Photomicrograph of a urine filtration membrane, 4× objective.
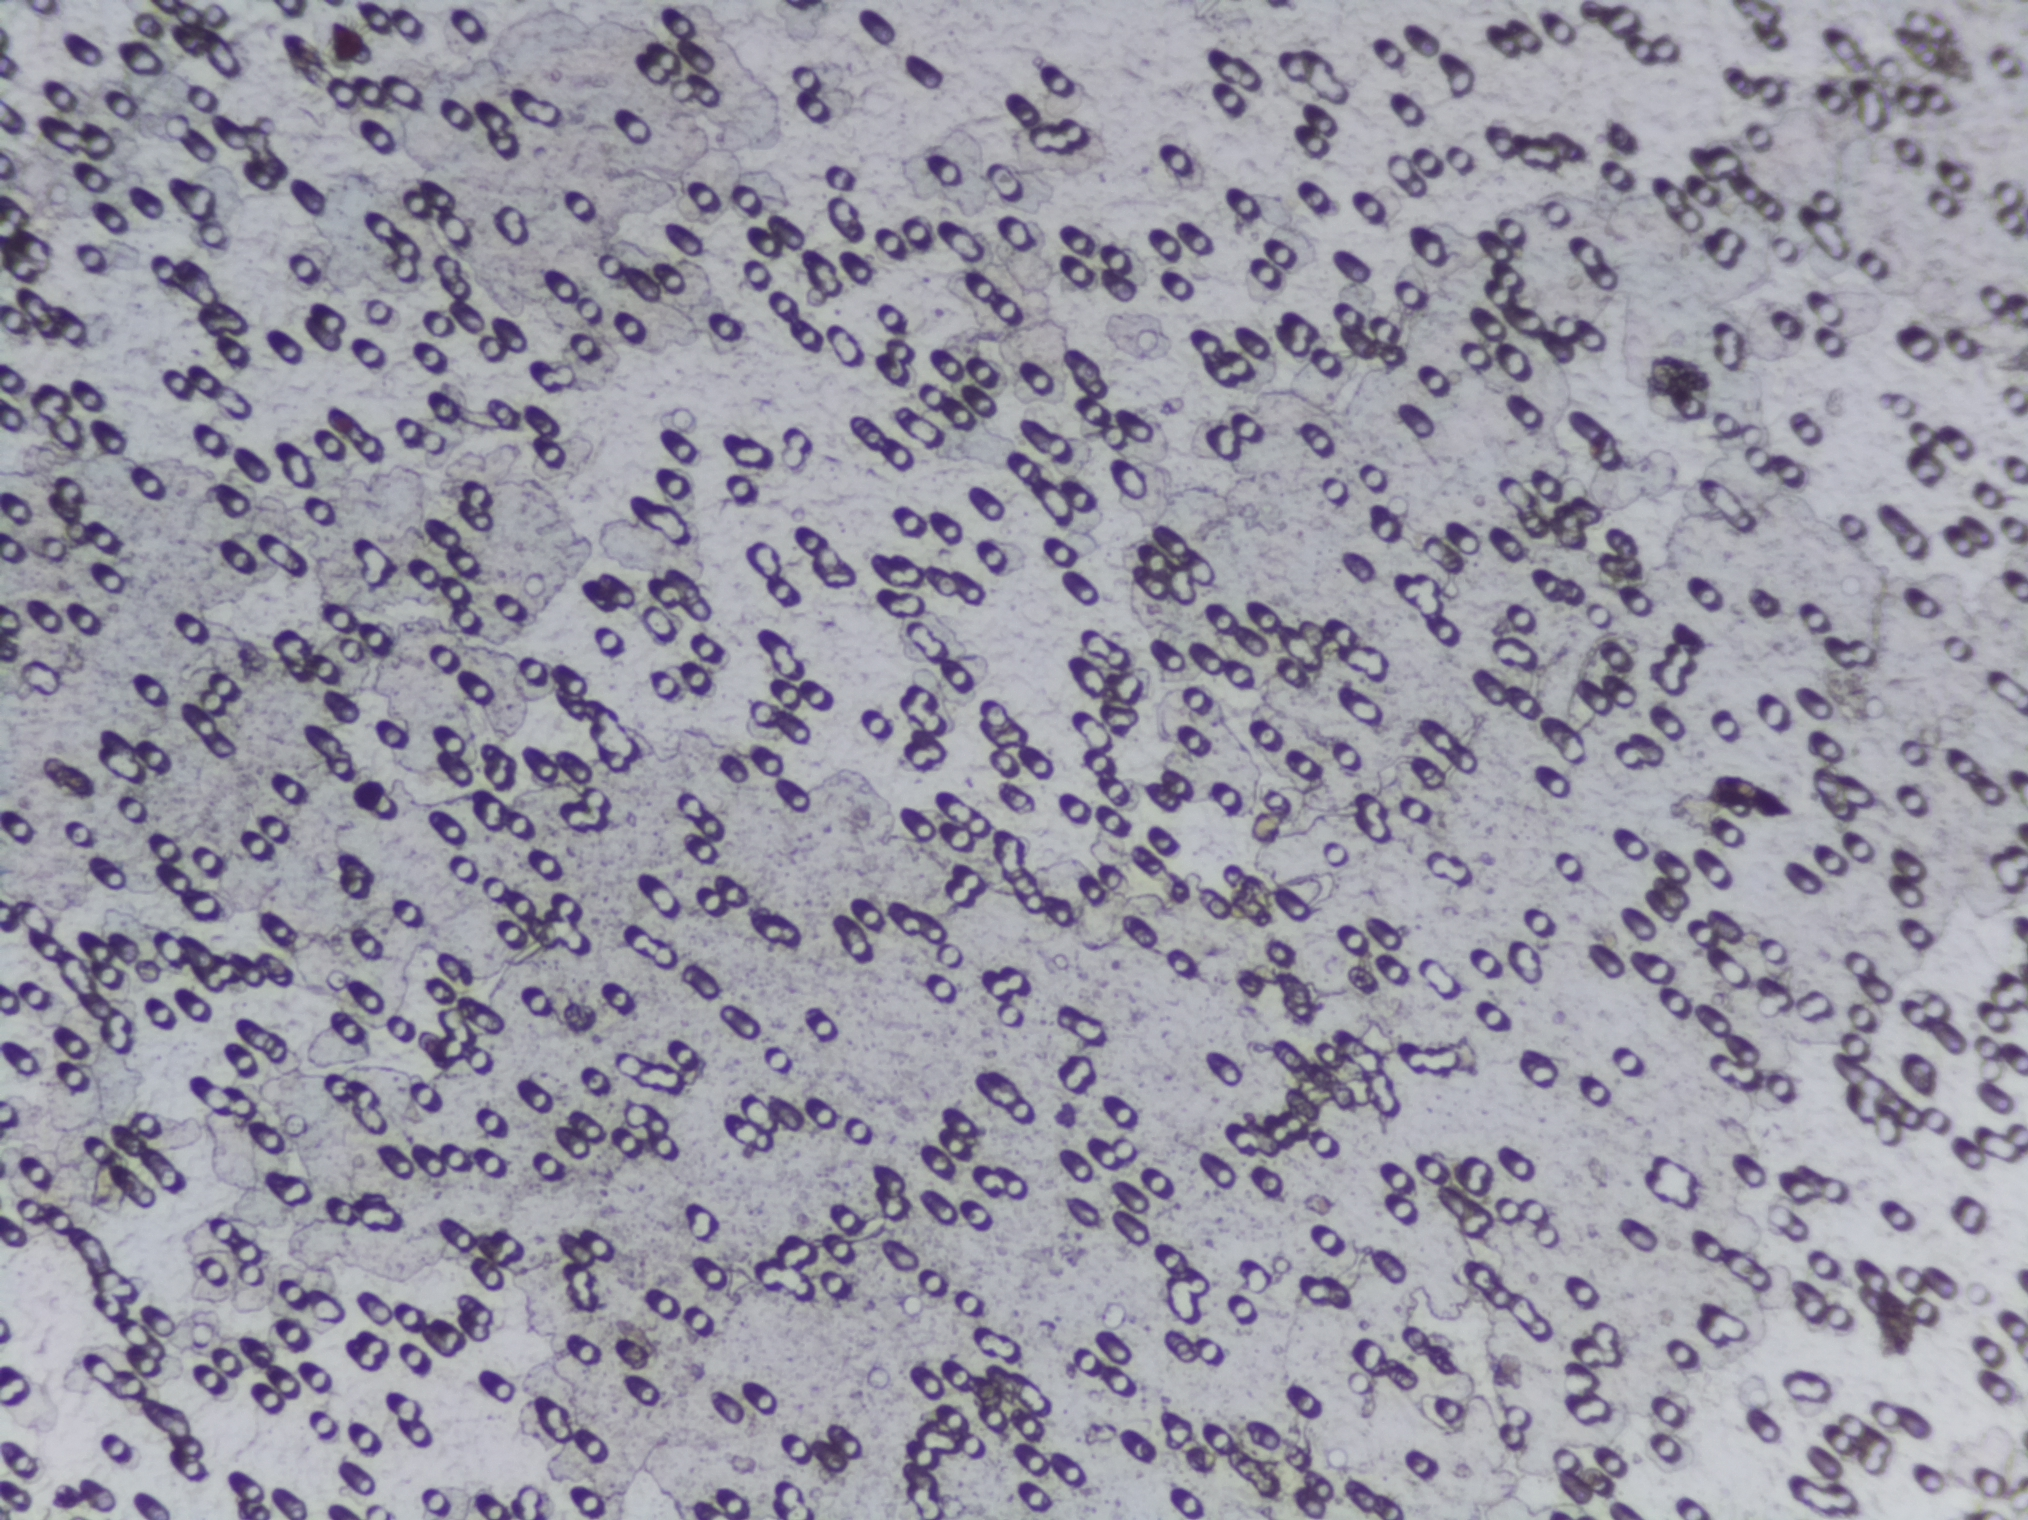
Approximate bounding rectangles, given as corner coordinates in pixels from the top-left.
No Schistosoma egg is outlined in this image's expert annotation.